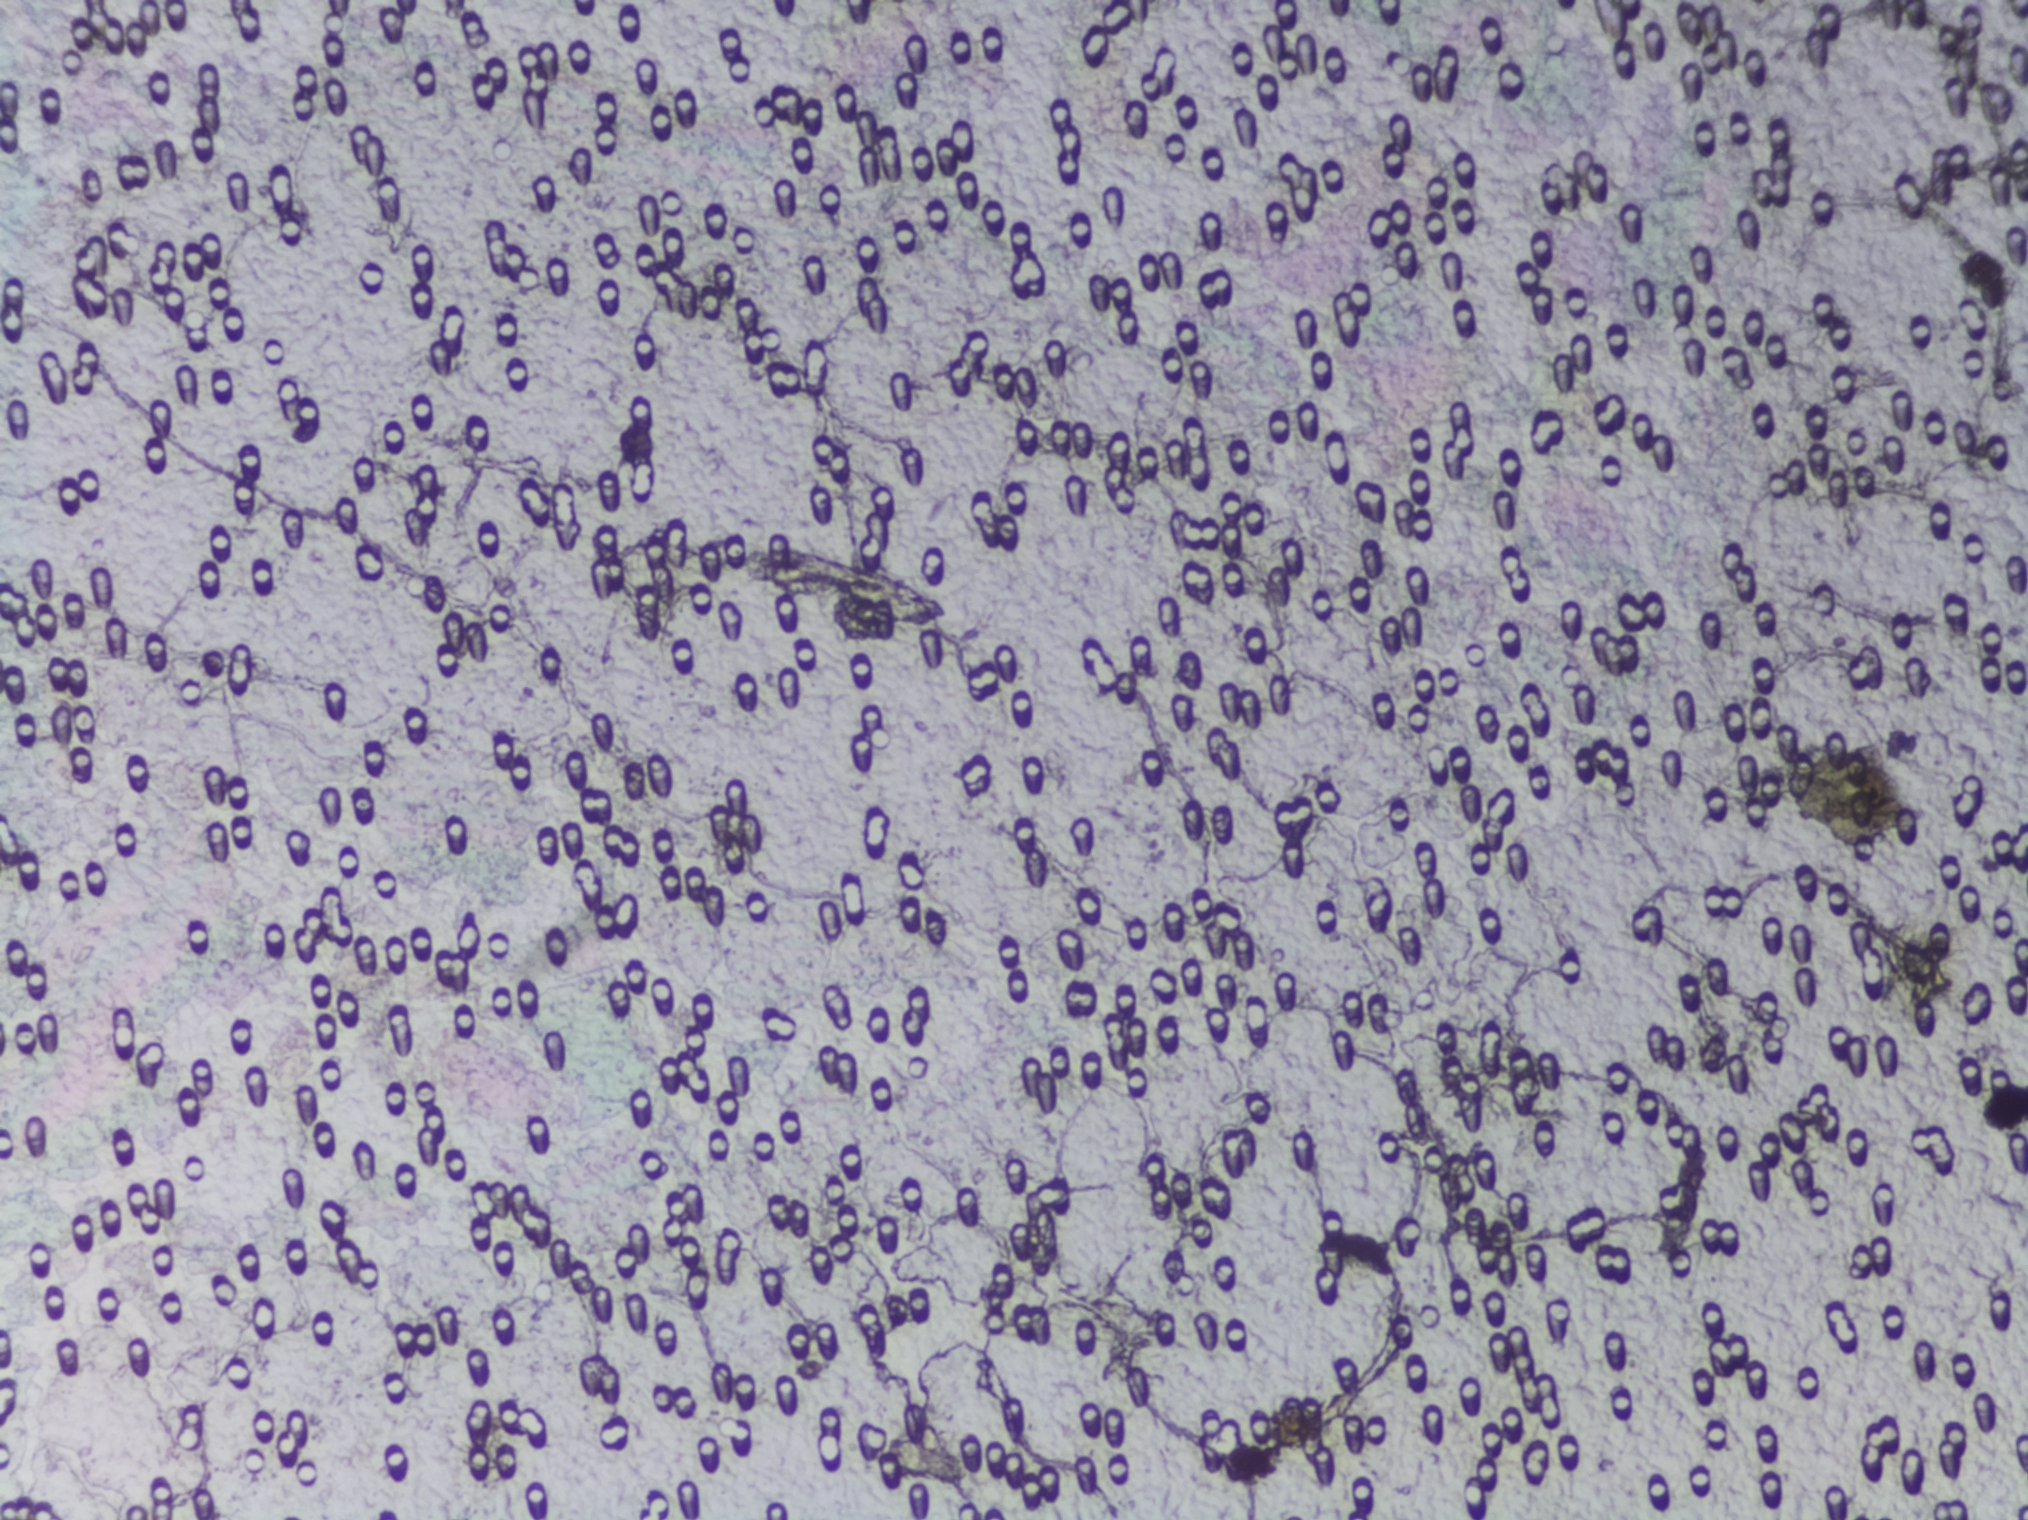
One field of view of a urine filter membrane, 4× objective, 2028 × 1520 pixels. The image covers about 1.5 × 1.1 mm of the membrane.
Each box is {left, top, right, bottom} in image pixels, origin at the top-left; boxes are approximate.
Schistosoma eggs: none outlined.